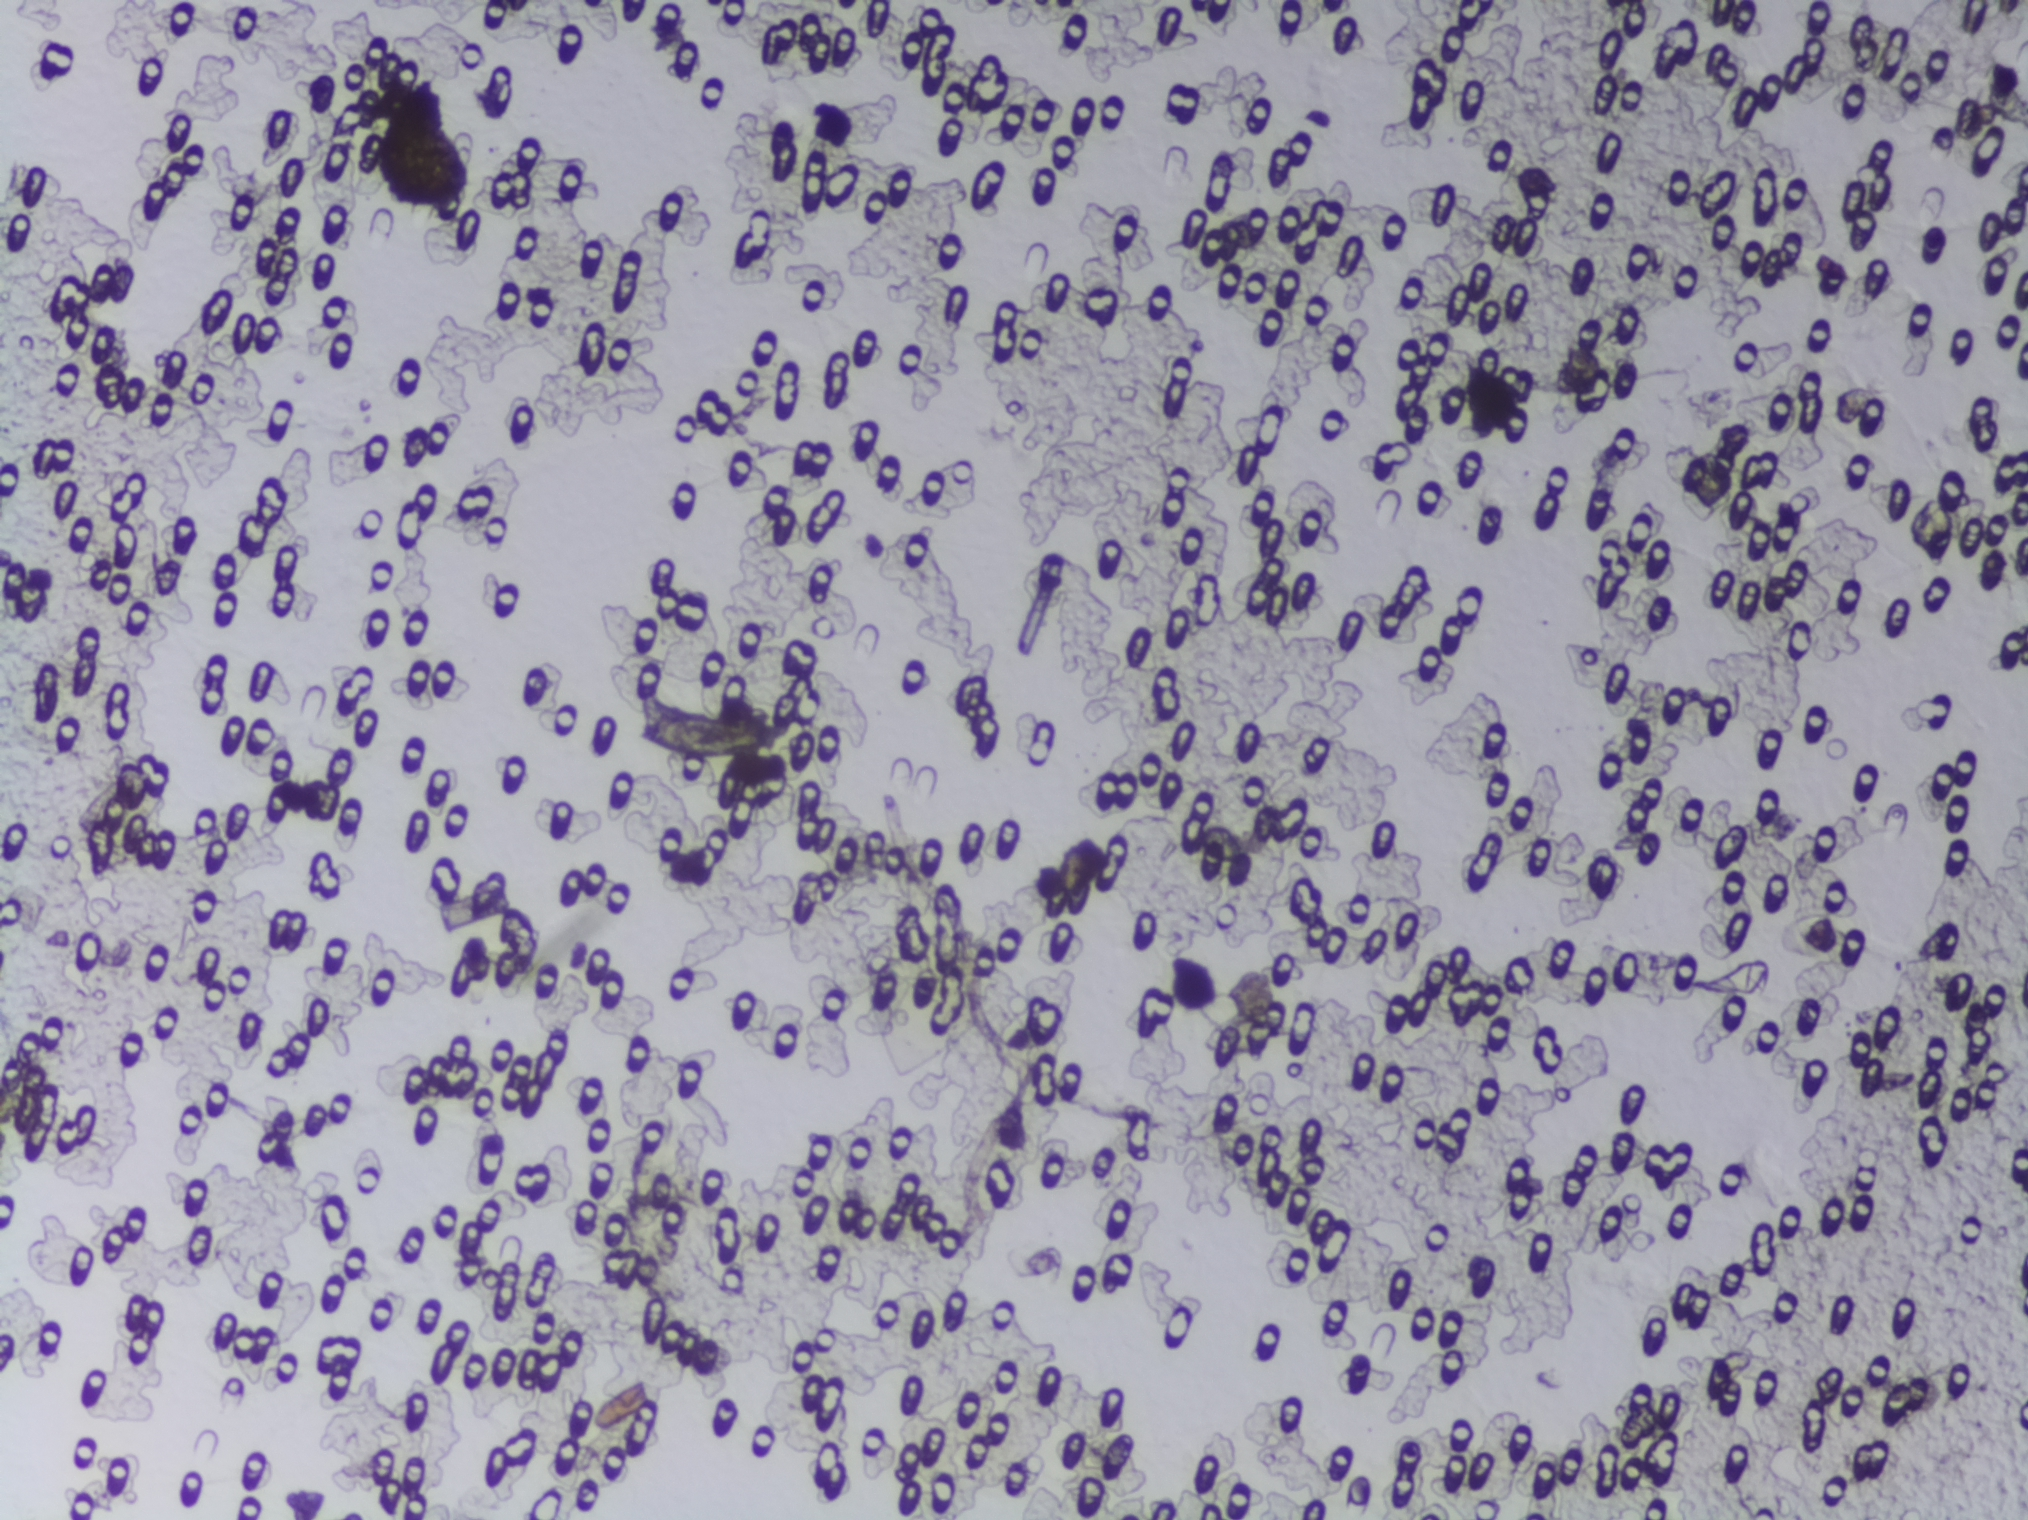
Photomicrograph of a urine filtration membrane, 4× objective. The image covers about 1.5 × 1.1 mm of the membrane.
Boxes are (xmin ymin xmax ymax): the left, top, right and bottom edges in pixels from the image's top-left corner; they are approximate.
Schistosoma eggs are outlined in one area of this image: (xmin=633 ymin=711 xmax=771 ymax=758). Eggs that touch can end up inside the same outlined area.